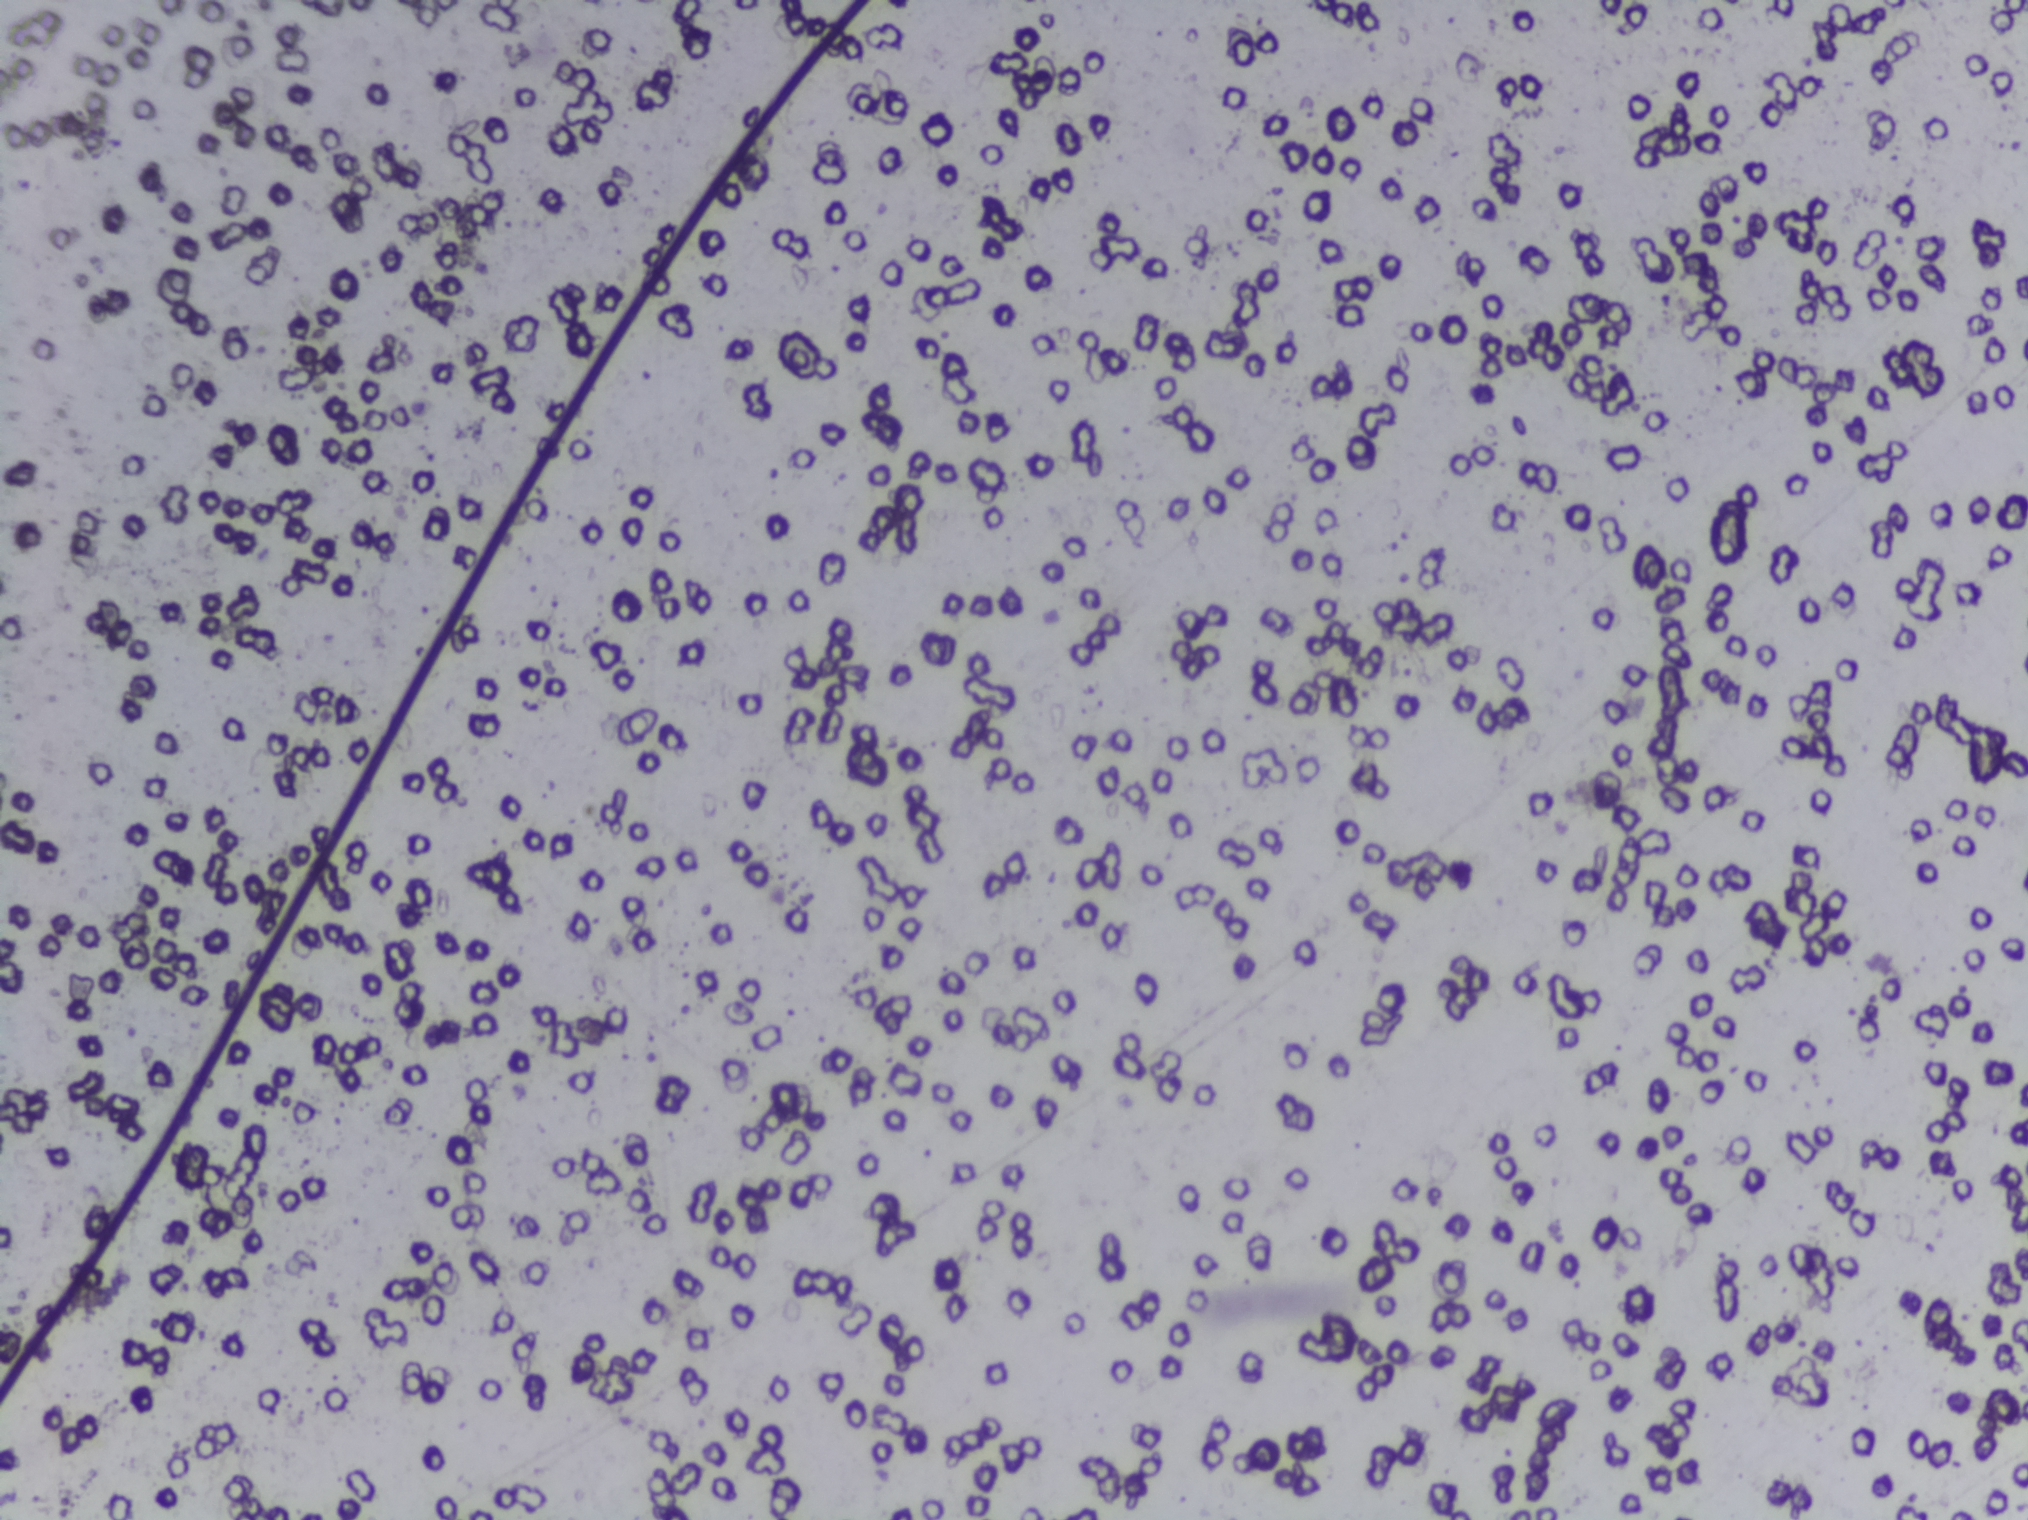
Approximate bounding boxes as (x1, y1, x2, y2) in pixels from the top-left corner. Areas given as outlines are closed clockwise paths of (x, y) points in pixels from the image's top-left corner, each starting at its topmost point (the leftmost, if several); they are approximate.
No Schistosoma egg is outlined in this image's expert annotation.
One field of view of a urine filter membrane, 4× objective, 2028 × 1520 pixels.